Microscope photograph (4× objective) of a membrane that a urine sample was filtered through. Field of view: about 1.5 mm wide and 1.1 mm high.
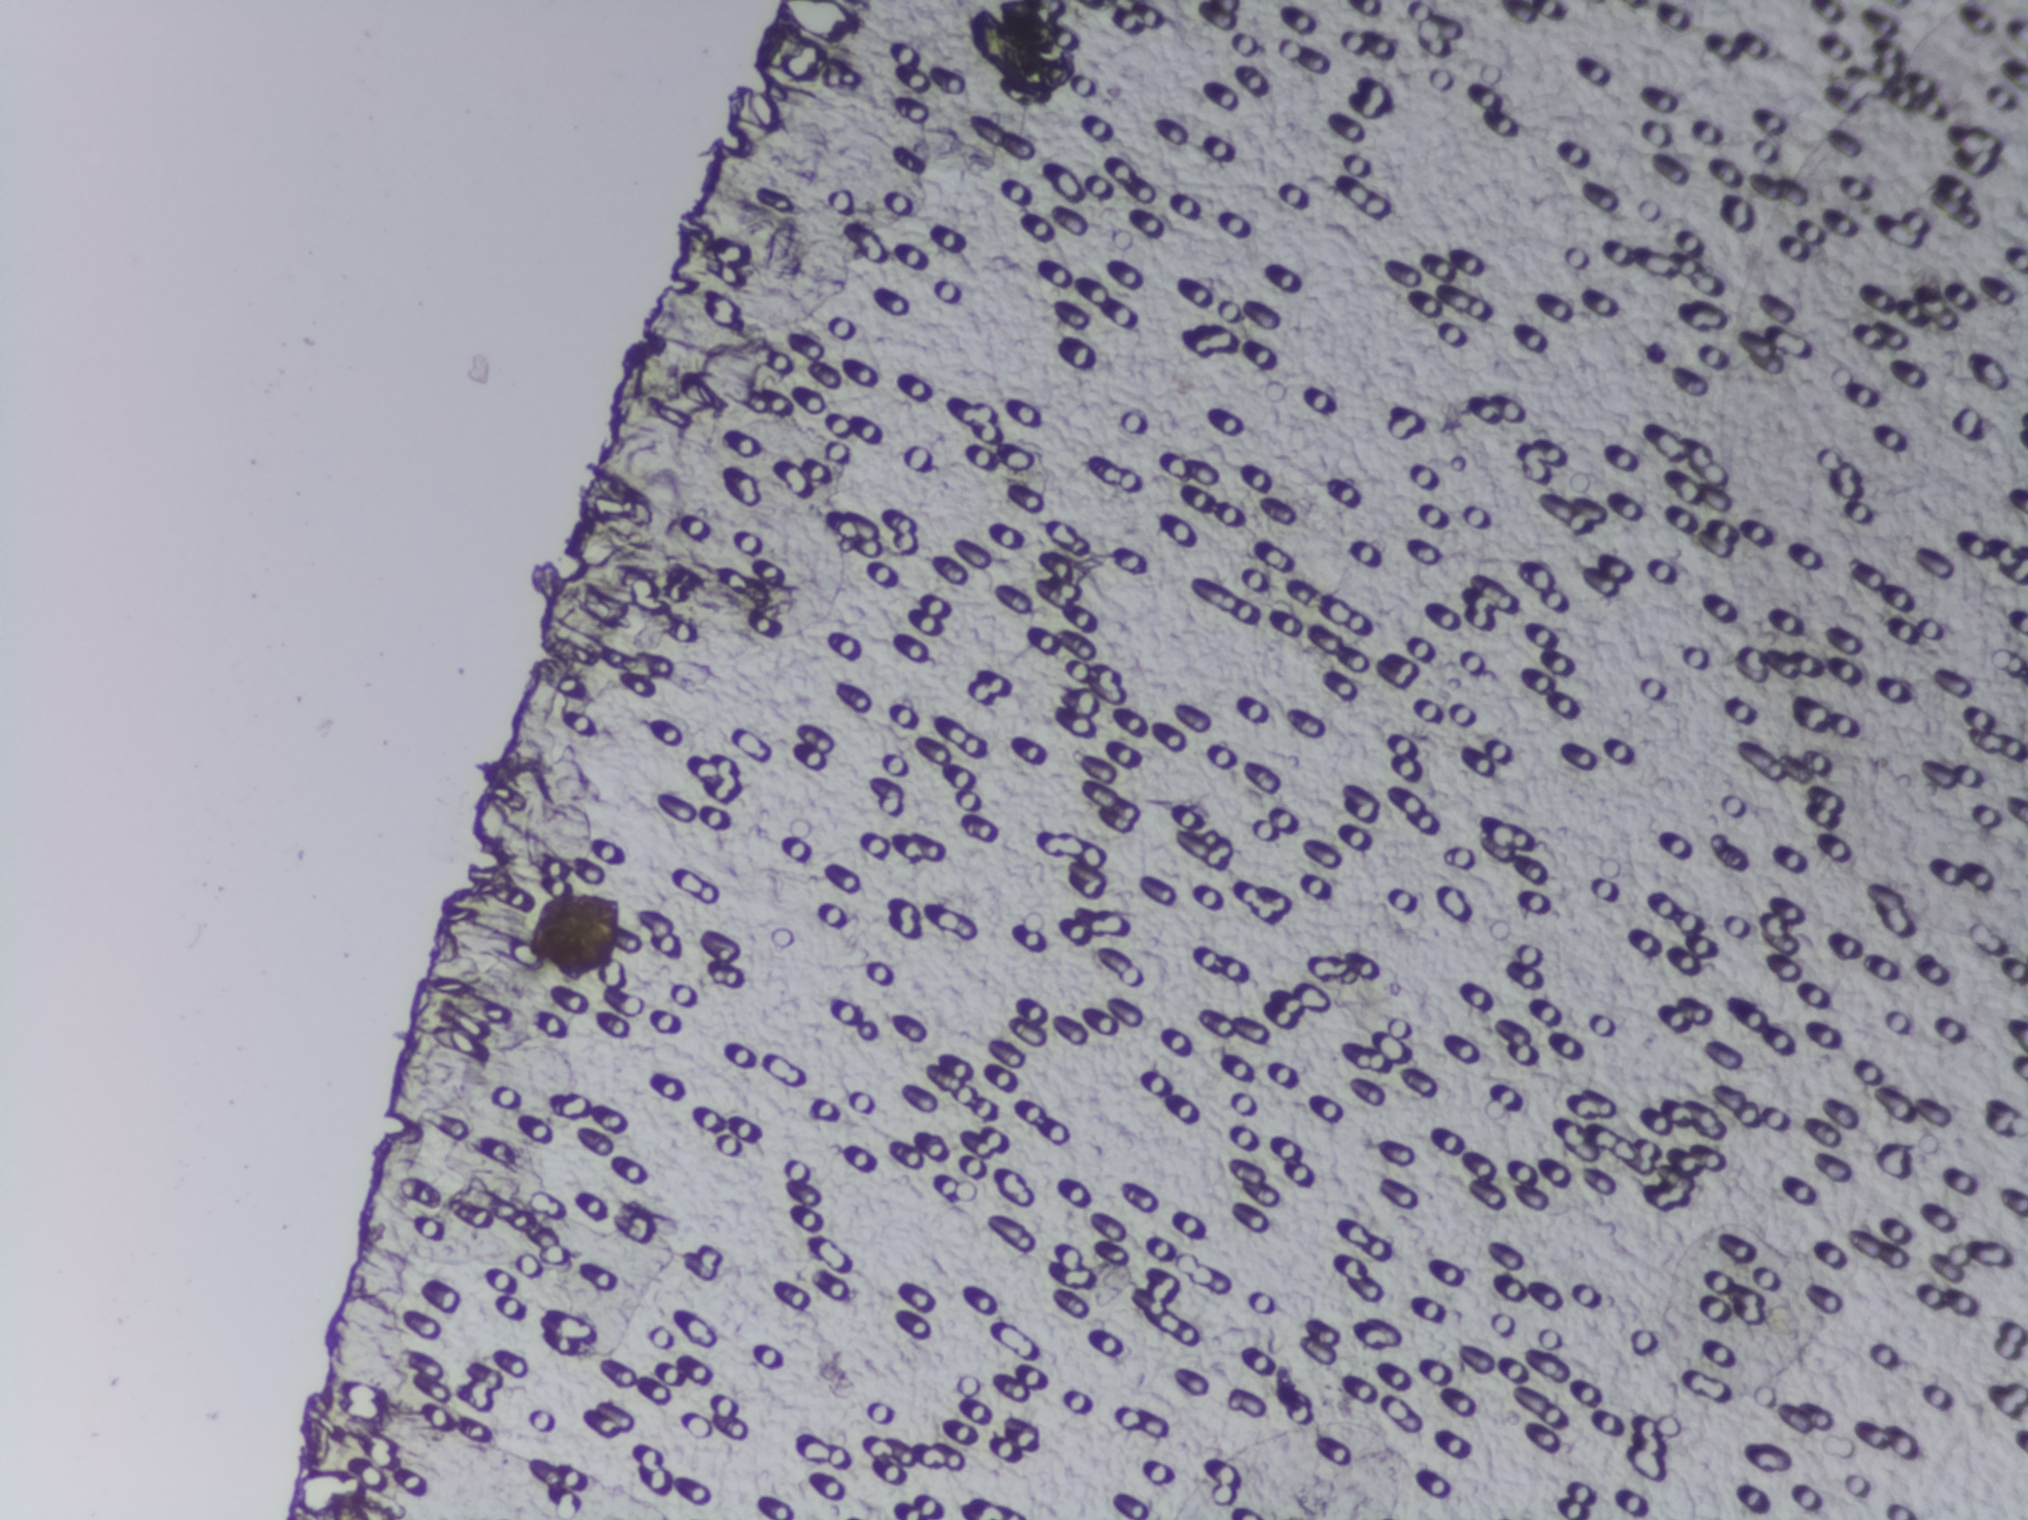
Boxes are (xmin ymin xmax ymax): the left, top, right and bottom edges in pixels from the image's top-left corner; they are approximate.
No area of this image was outlined as a Schistosoma egg.